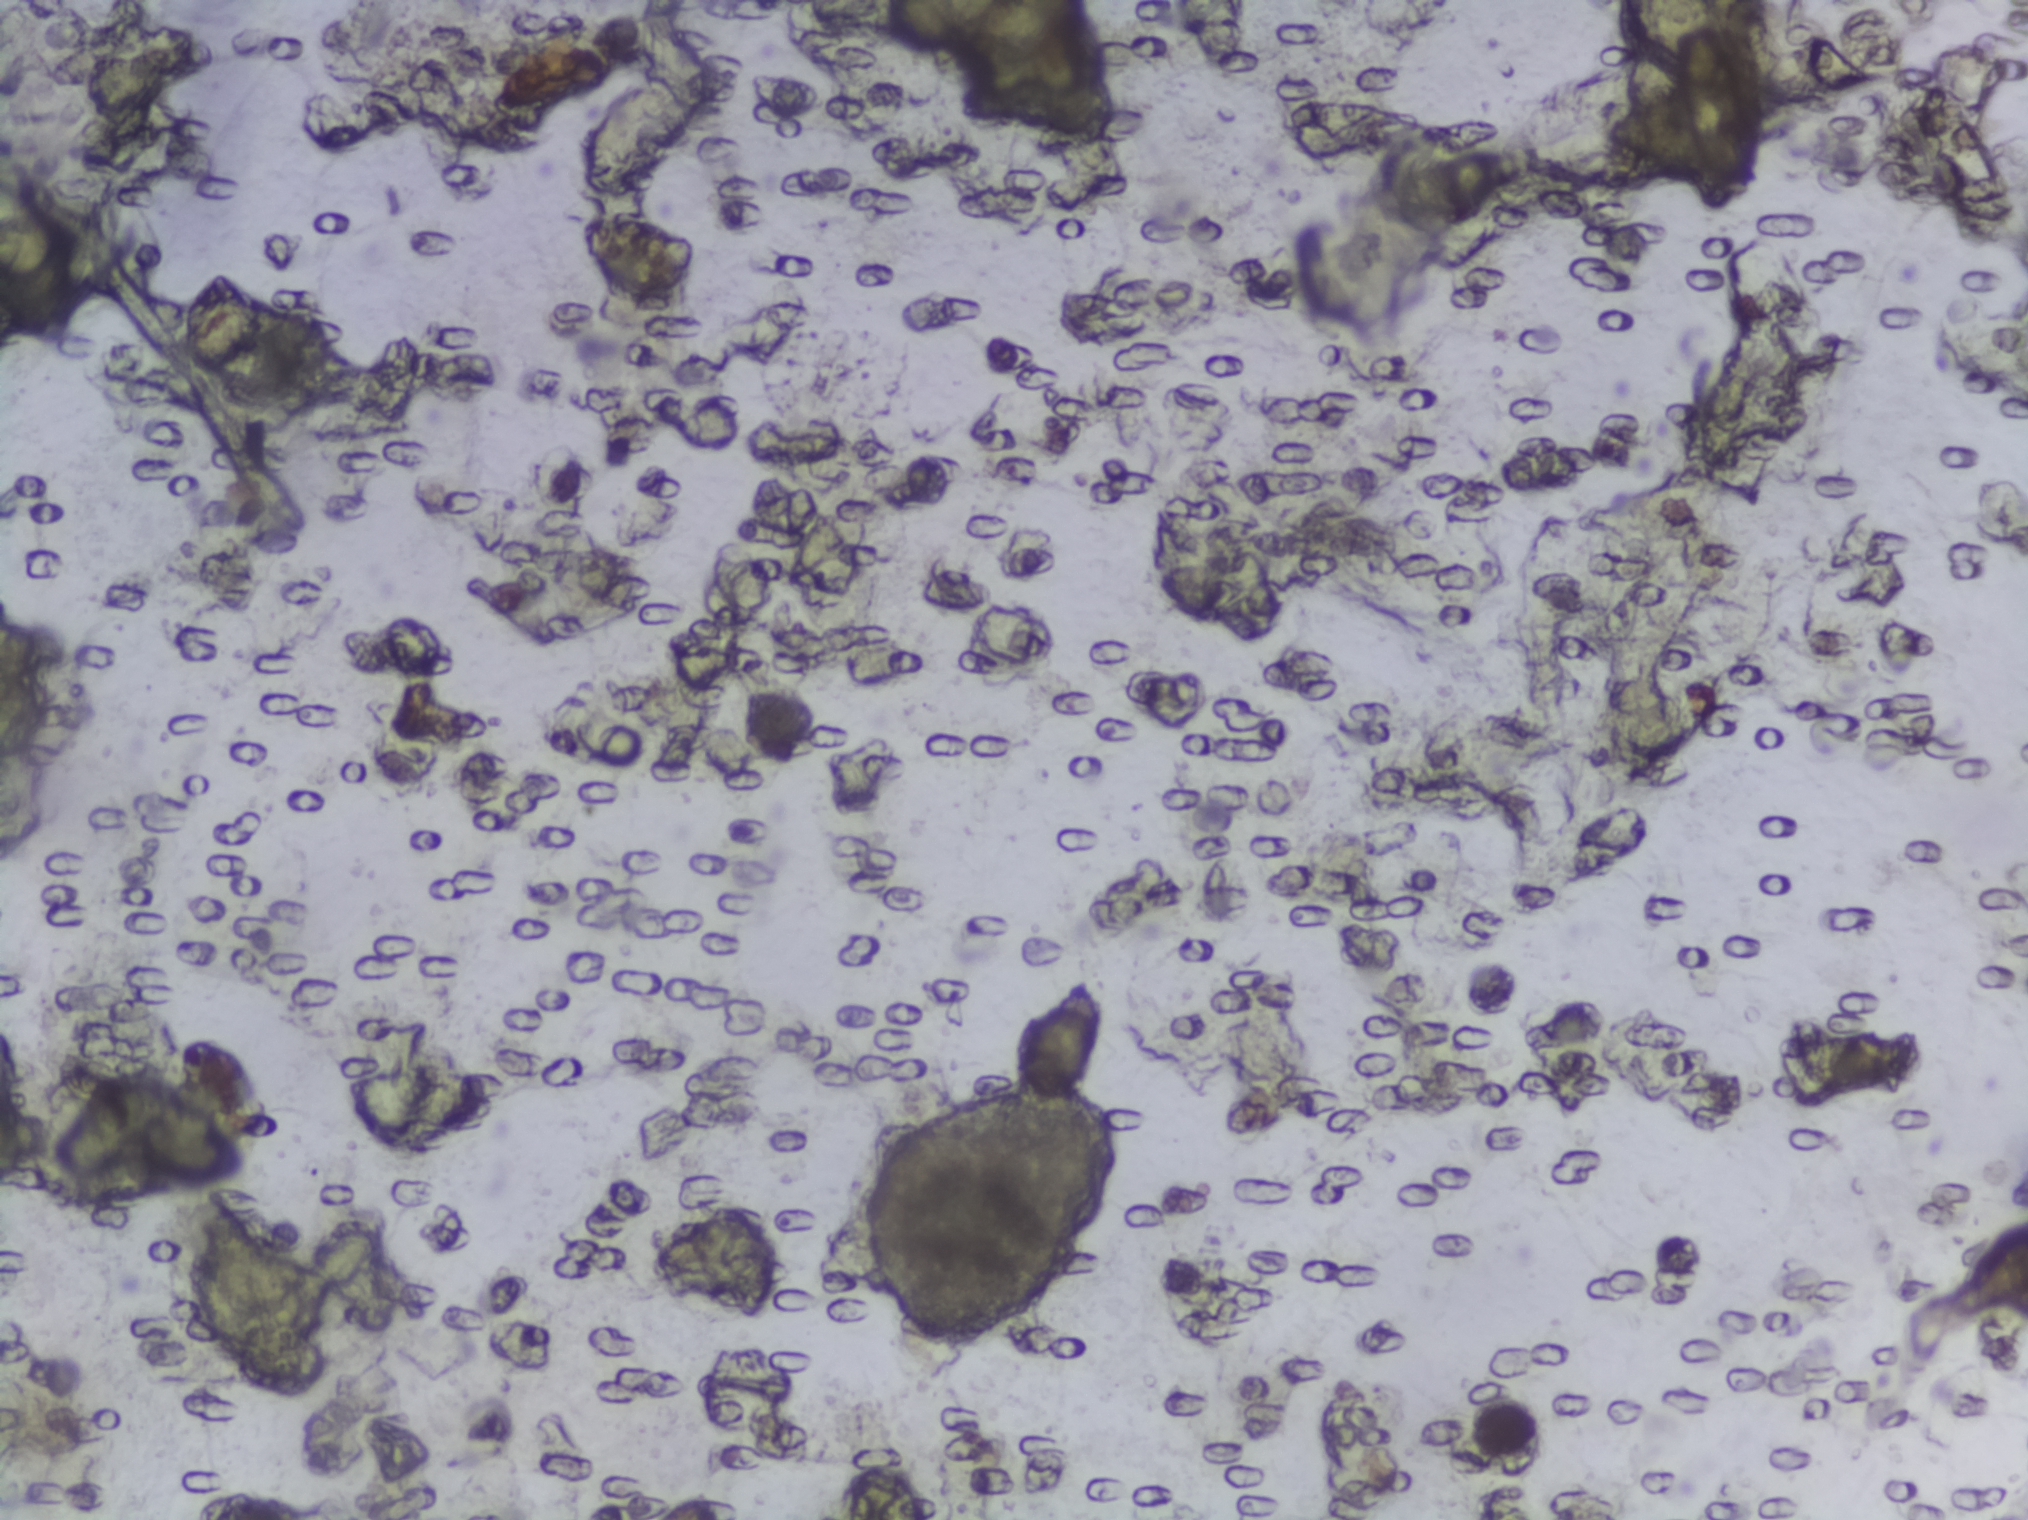
Photograph from an automated digital microscope: urine filter membrane, 4× objective.
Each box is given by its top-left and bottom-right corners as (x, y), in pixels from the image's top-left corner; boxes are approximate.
Schistosoma eggs are outlined in the expert annotation at top-left (0, 180), bottom-right (76, 354) (reaching the left edge of the frame). About 0.4% of the image's pixels are marked (the marked pixels themselves, not the box around them). A single outlined area may contain several eggs.